Photograph from an automated digital microscope: urine filter membrane, 4× objective.
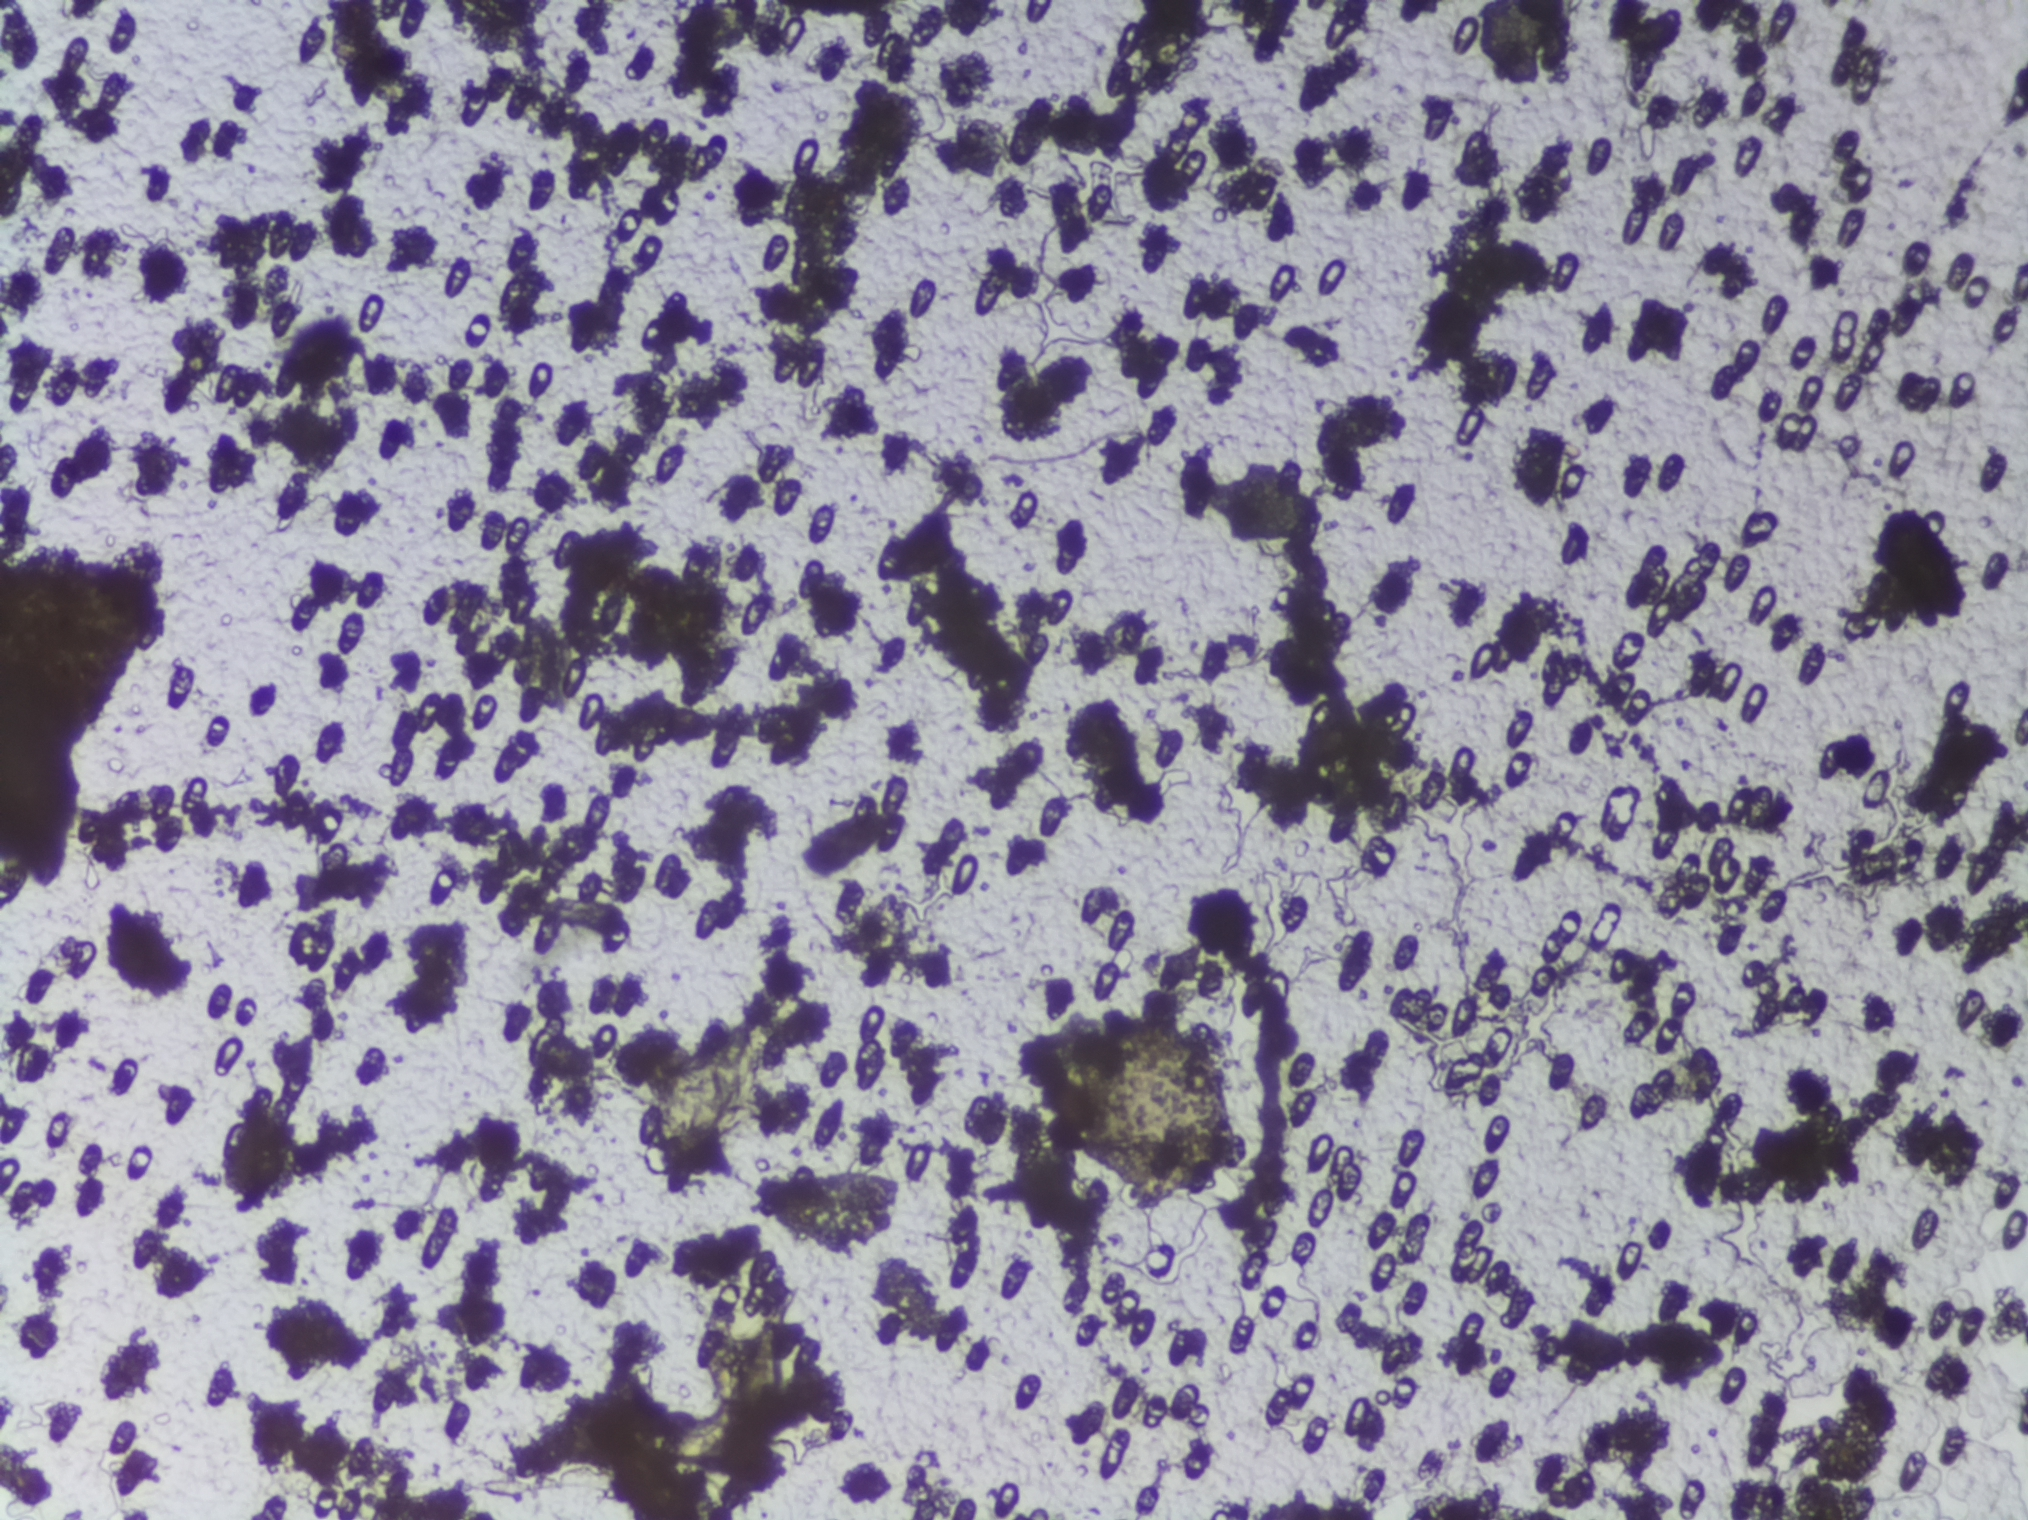
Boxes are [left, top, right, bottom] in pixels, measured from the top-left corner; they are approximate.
Schistosoma eggs: none outlined.